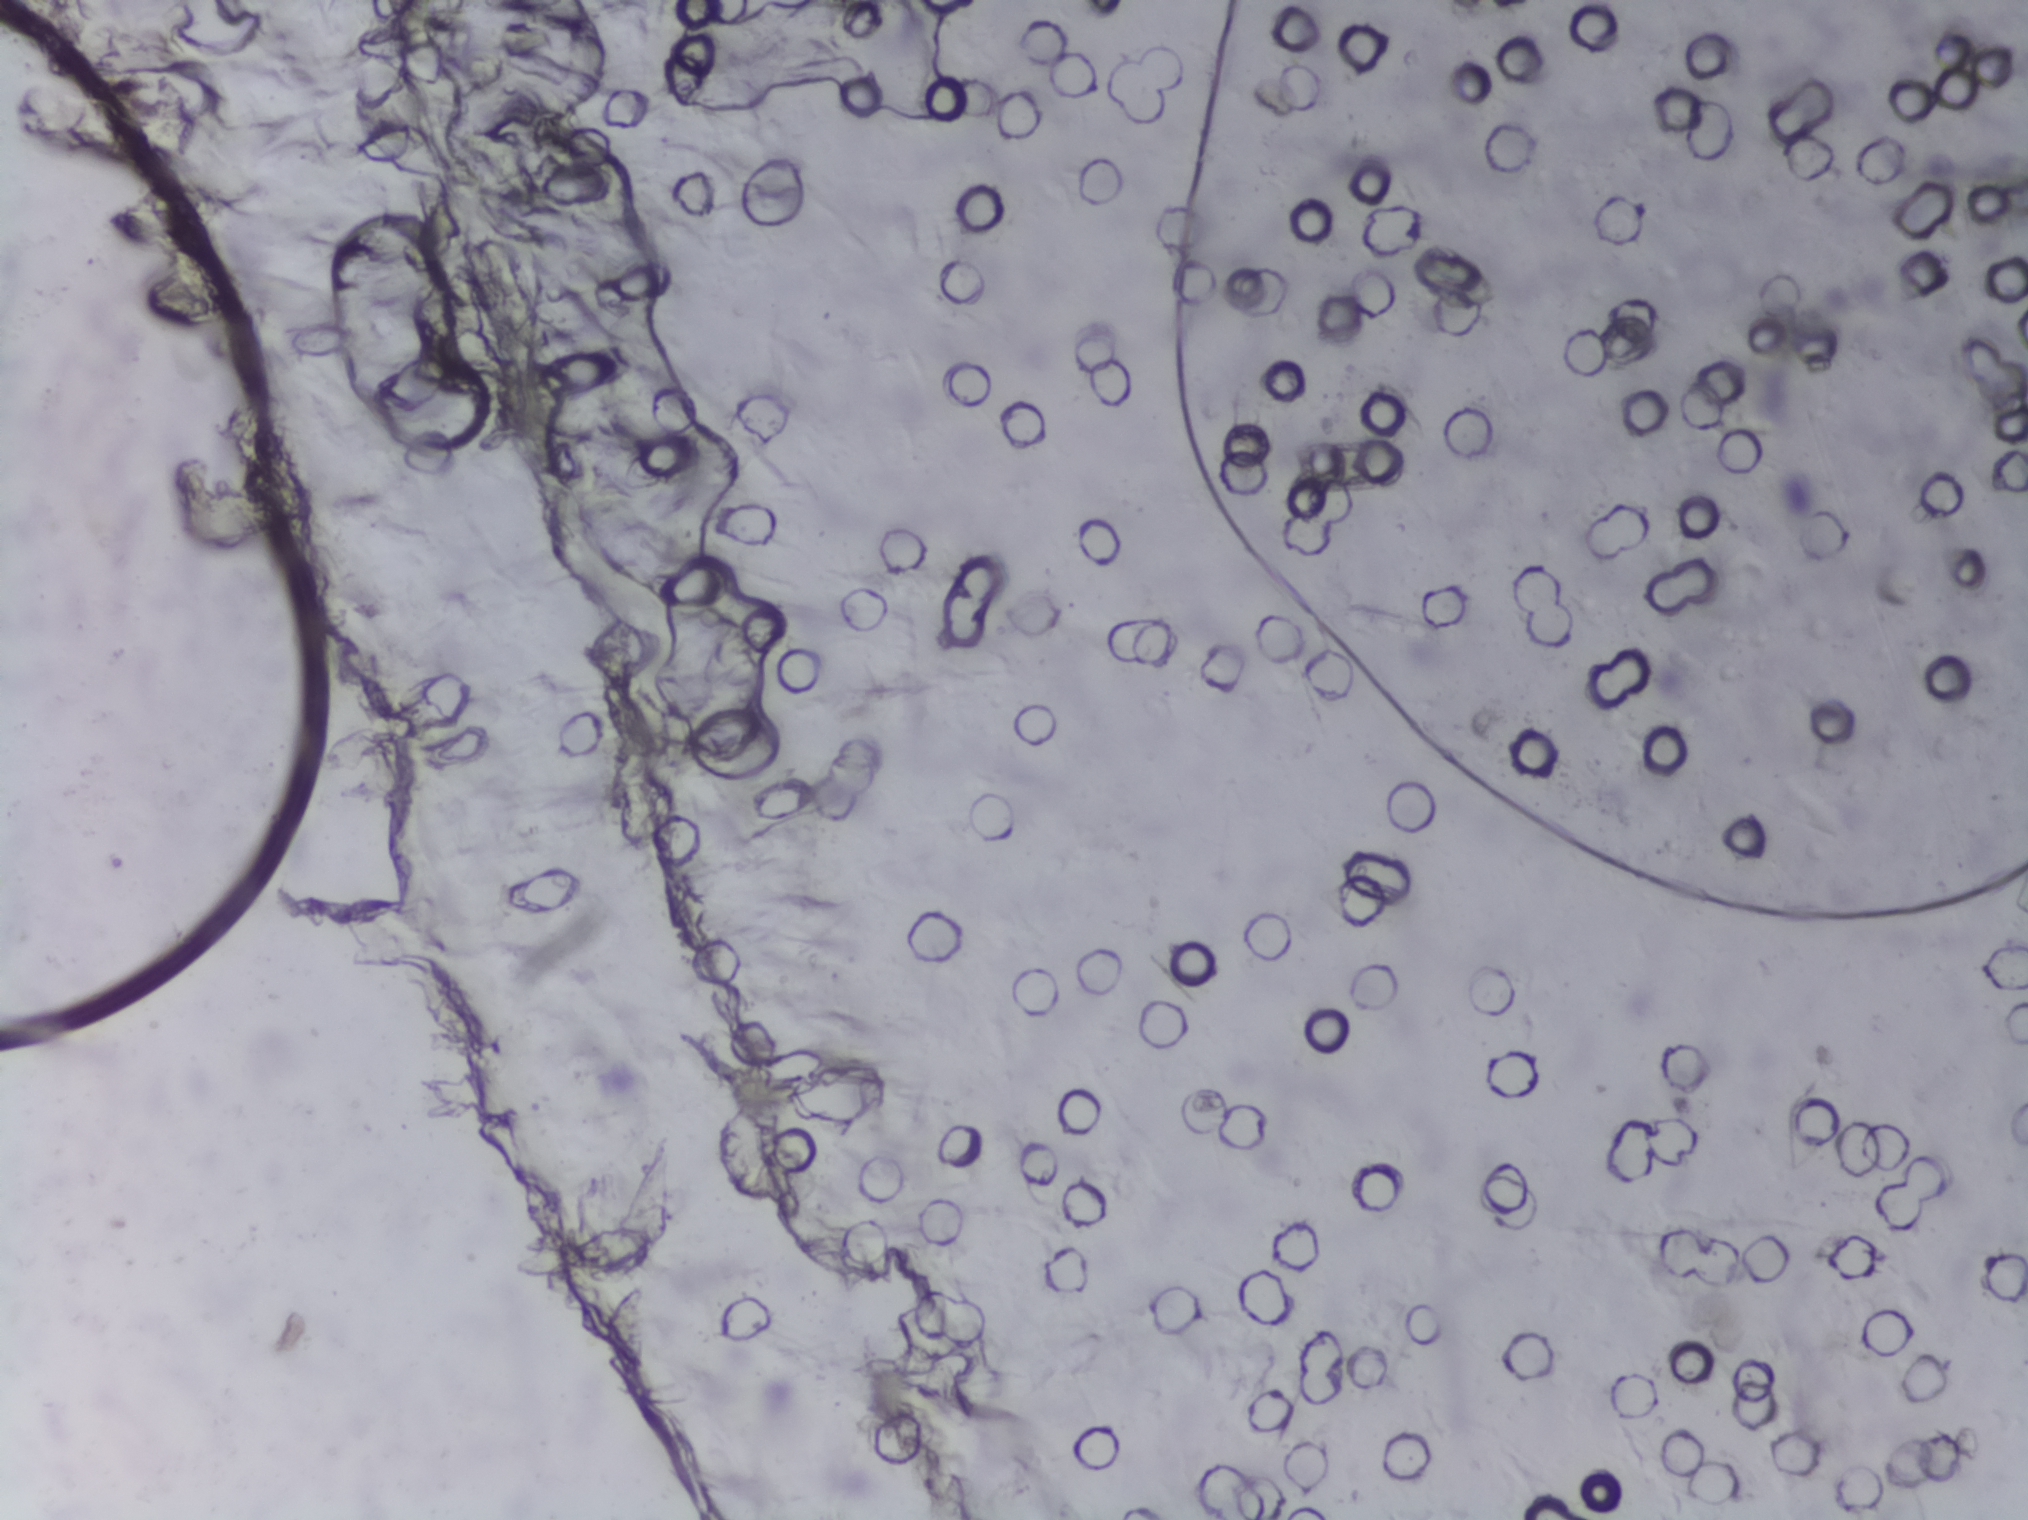
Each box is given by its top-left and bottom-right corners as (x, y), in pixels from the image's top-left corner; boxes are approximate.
The expert annotation outlines no Schistosoma egg in this image.
One field of view of a urine filter membrane, 4× objective, 2028 × 1520 pixels. The field of view is about 1.5 mm × 1.1 mm.